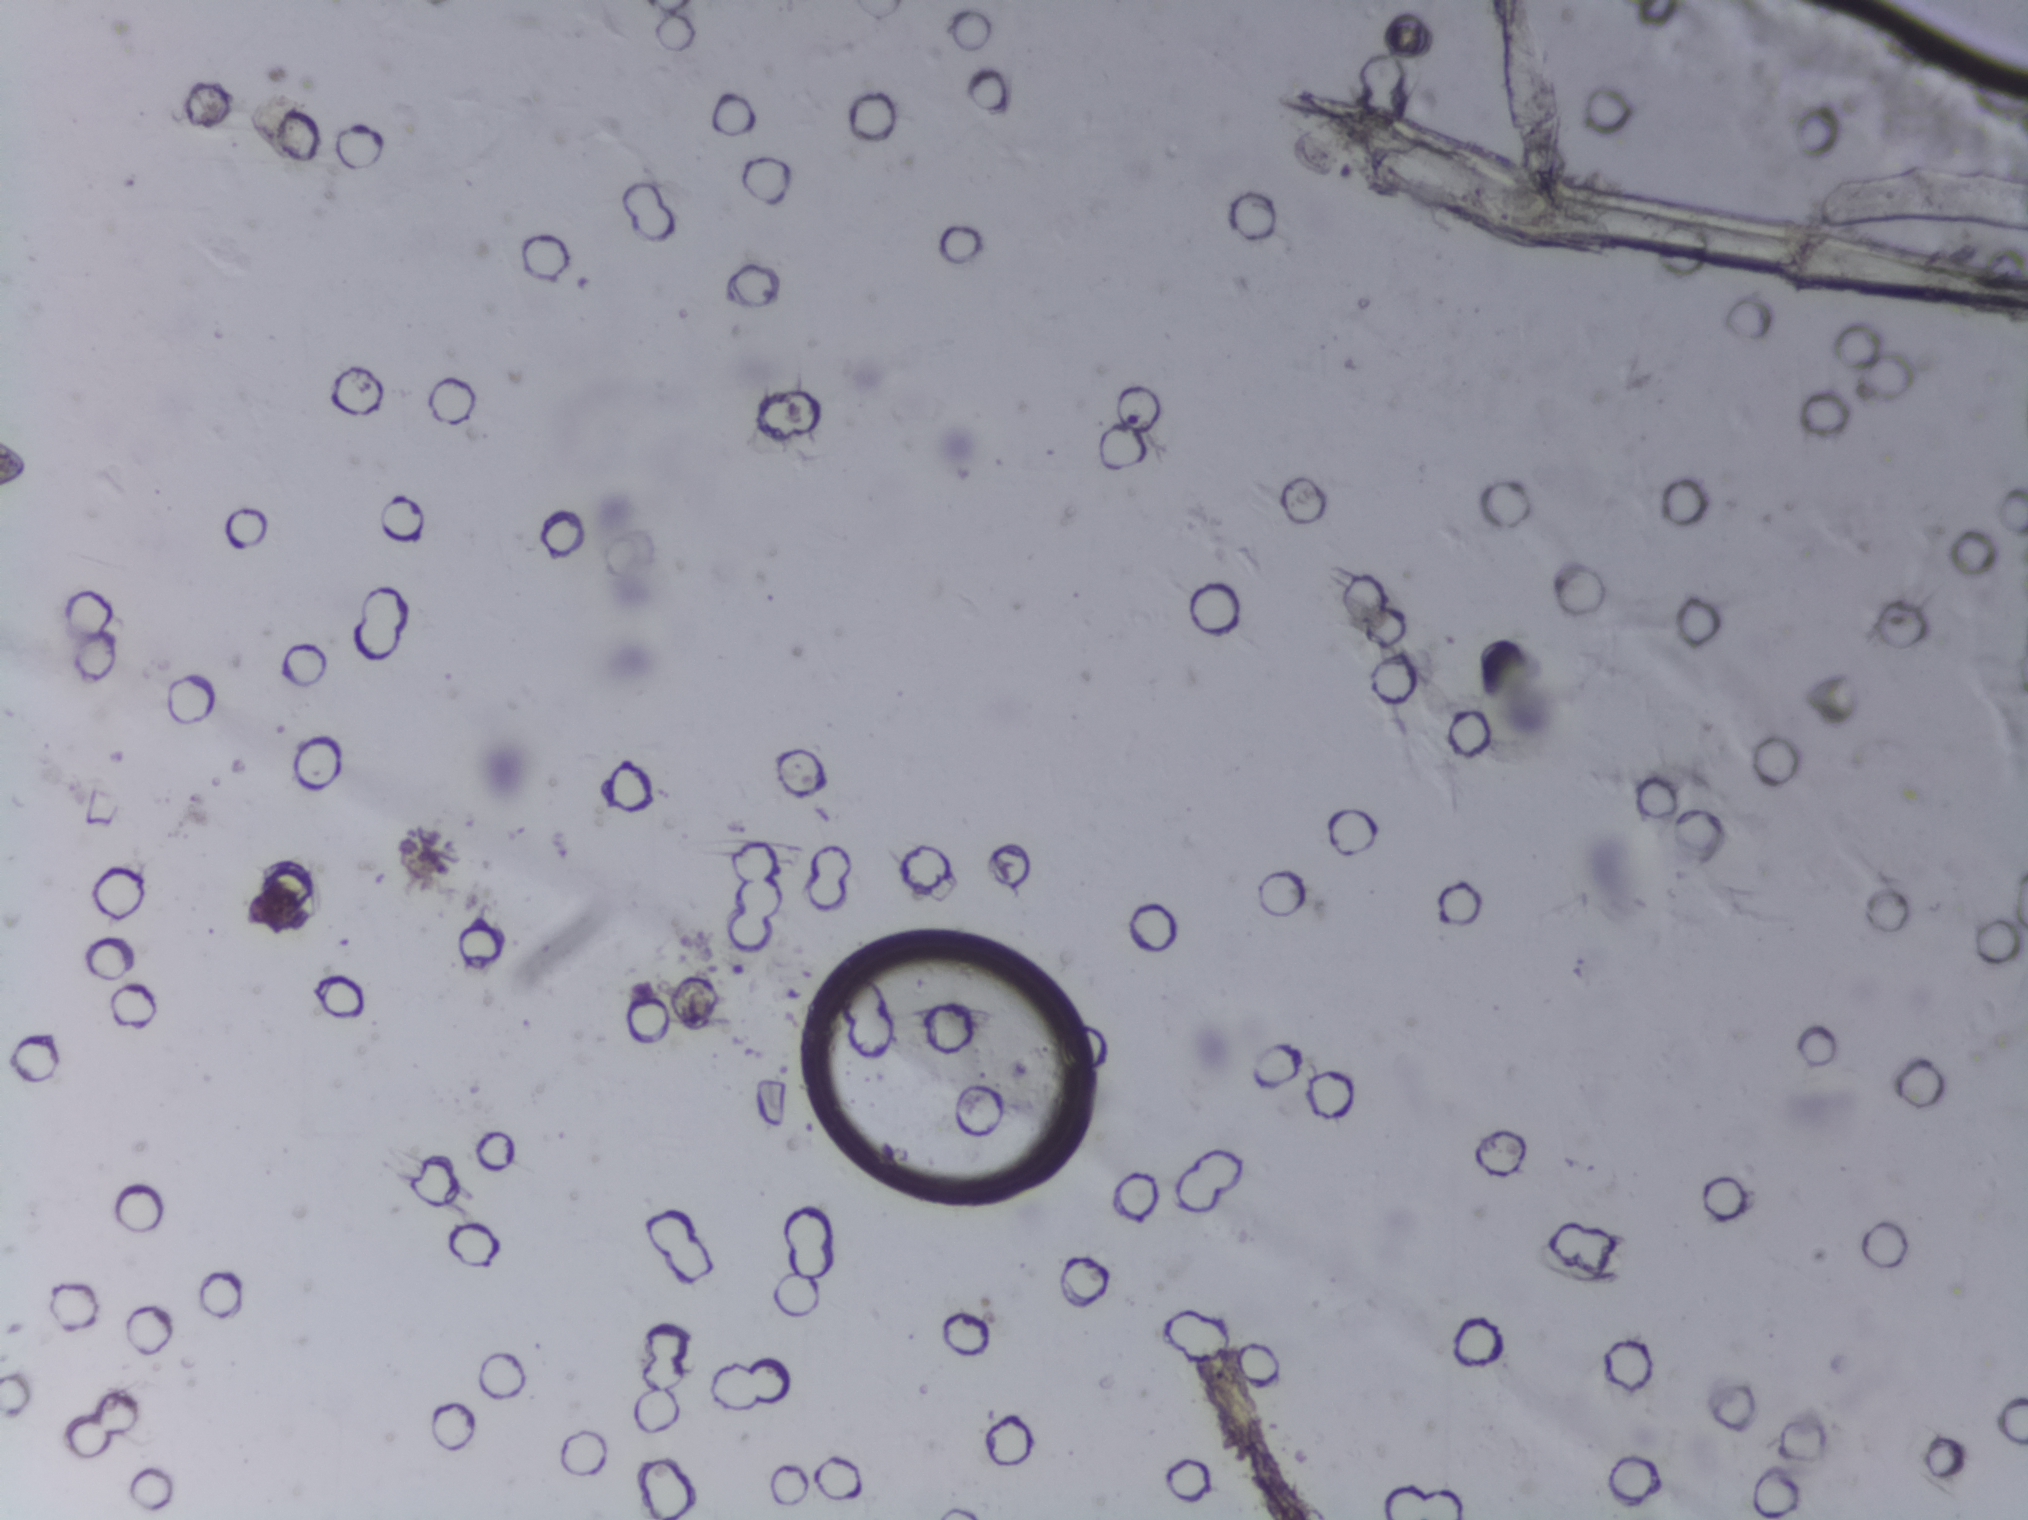
Photograph from an automated digital microscope: urine filter membrane, 4× objective. The field of view is about 1.5 mm × 1.1 mm.
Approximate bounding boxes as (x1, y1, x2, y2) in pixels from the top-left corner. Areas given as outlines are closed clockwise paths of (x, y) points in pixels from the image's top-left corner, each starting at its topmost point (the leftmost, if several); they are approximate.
No Schistosoma egg is outlined in this image's expert annotation.